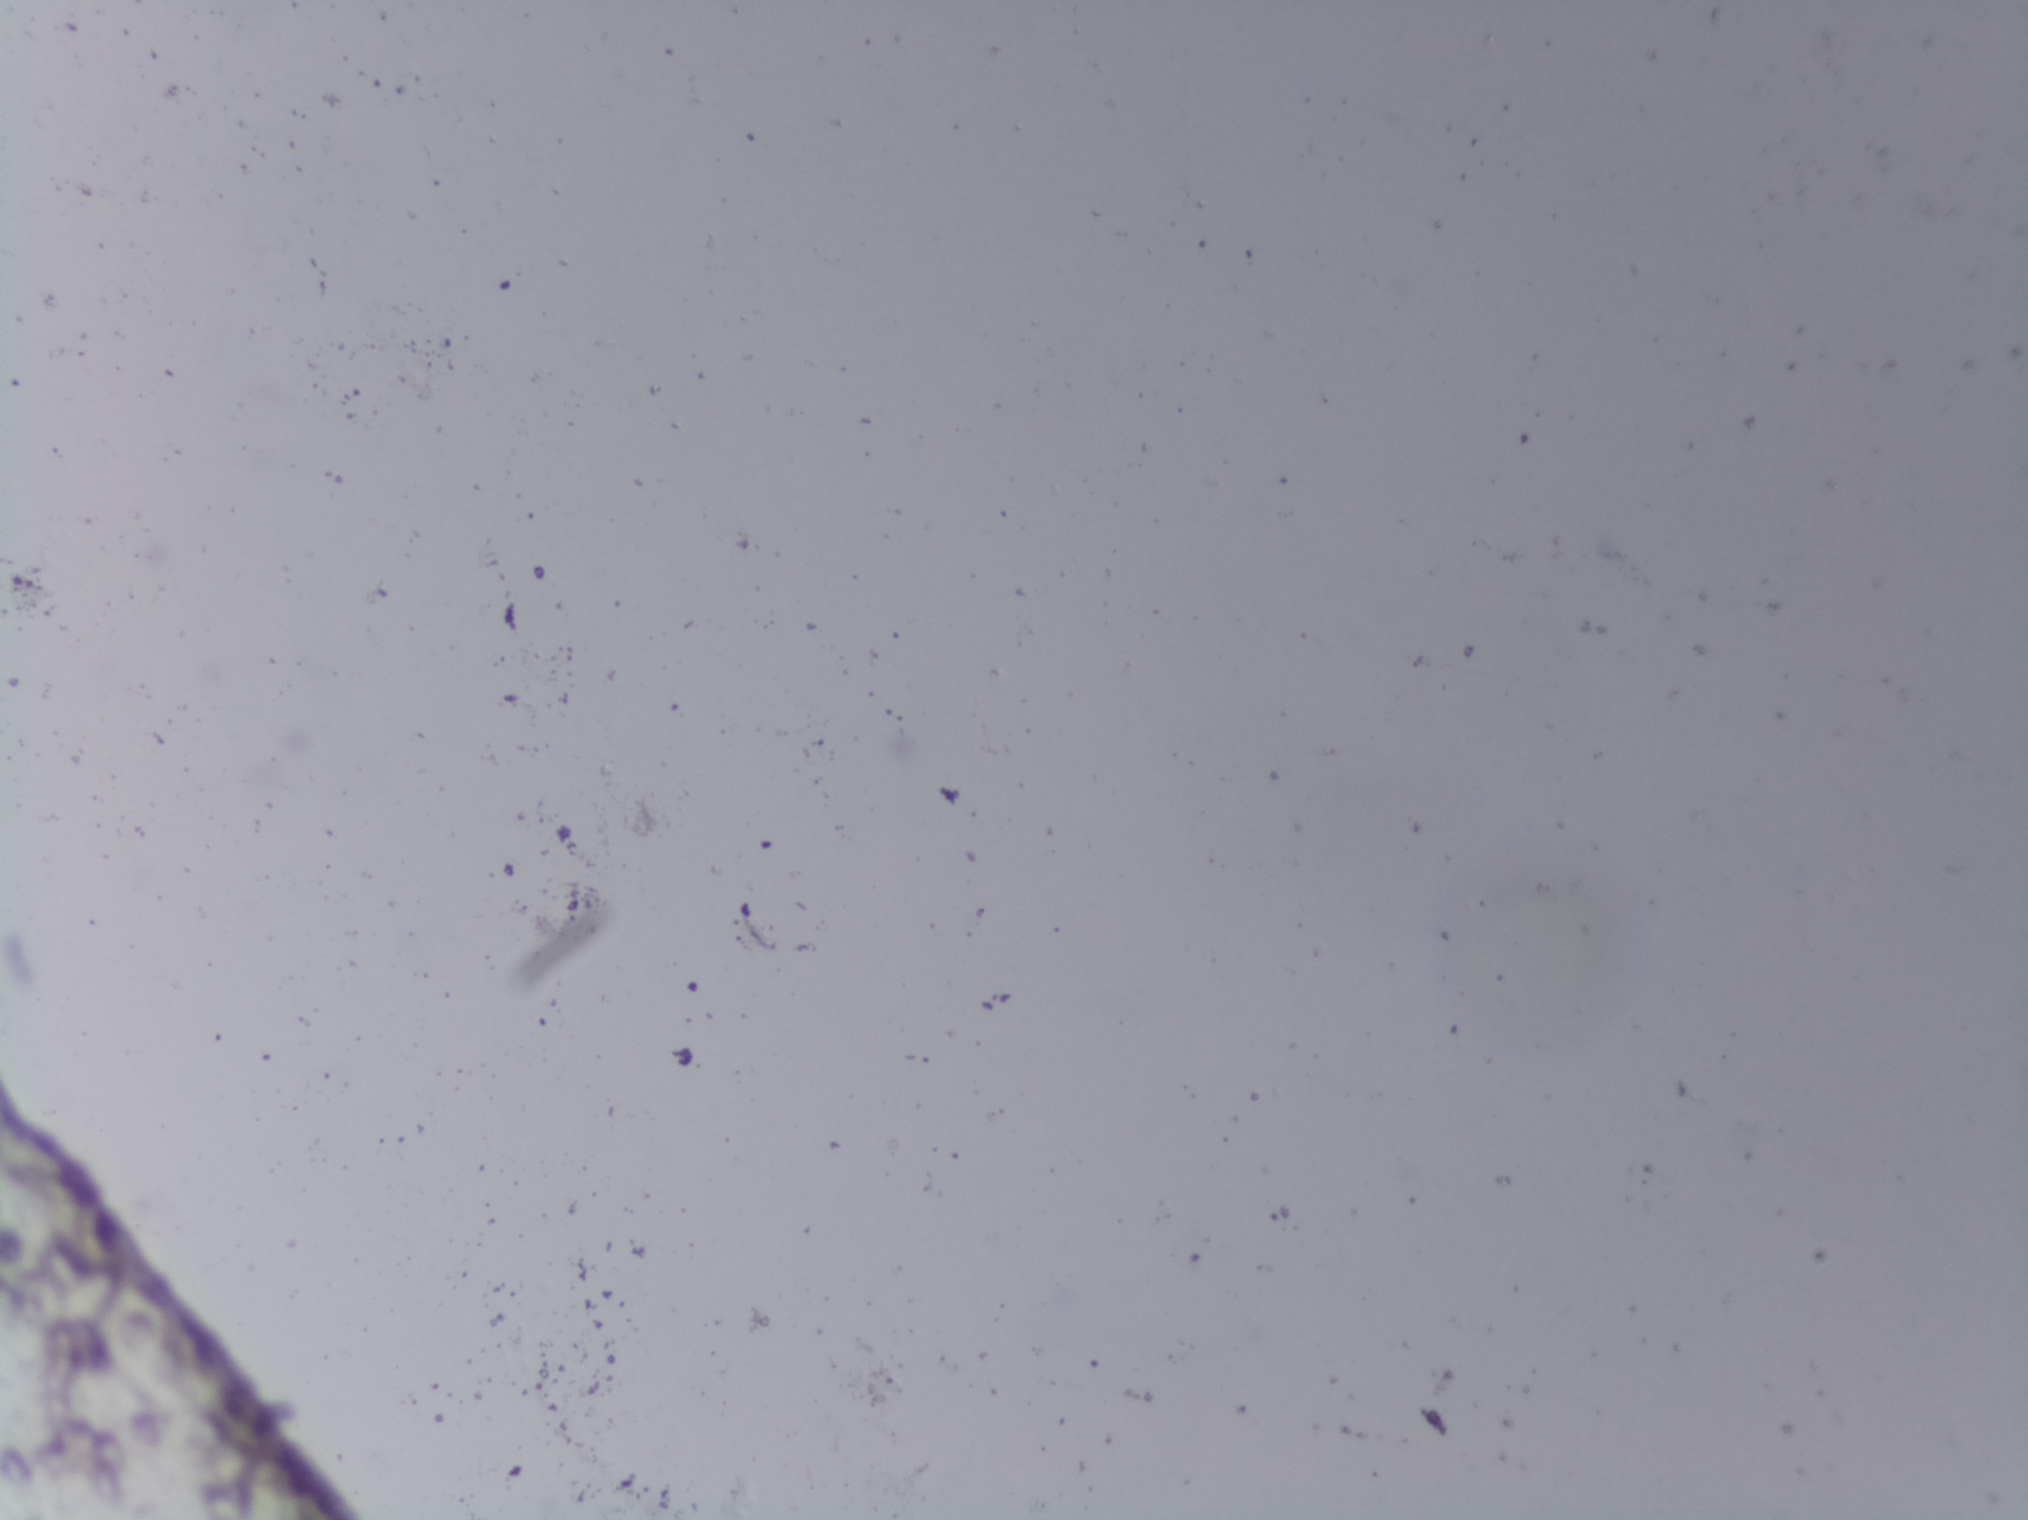
One field of view of a urine filter membrane, 4× objective, 2028 × 1520 pixels. The field of view is about 1.5 mm × 1.1 mm.
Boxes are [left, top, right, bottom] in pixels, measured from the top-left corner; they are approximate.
No Schistosoma egg is outlined in this image's expert annotation.